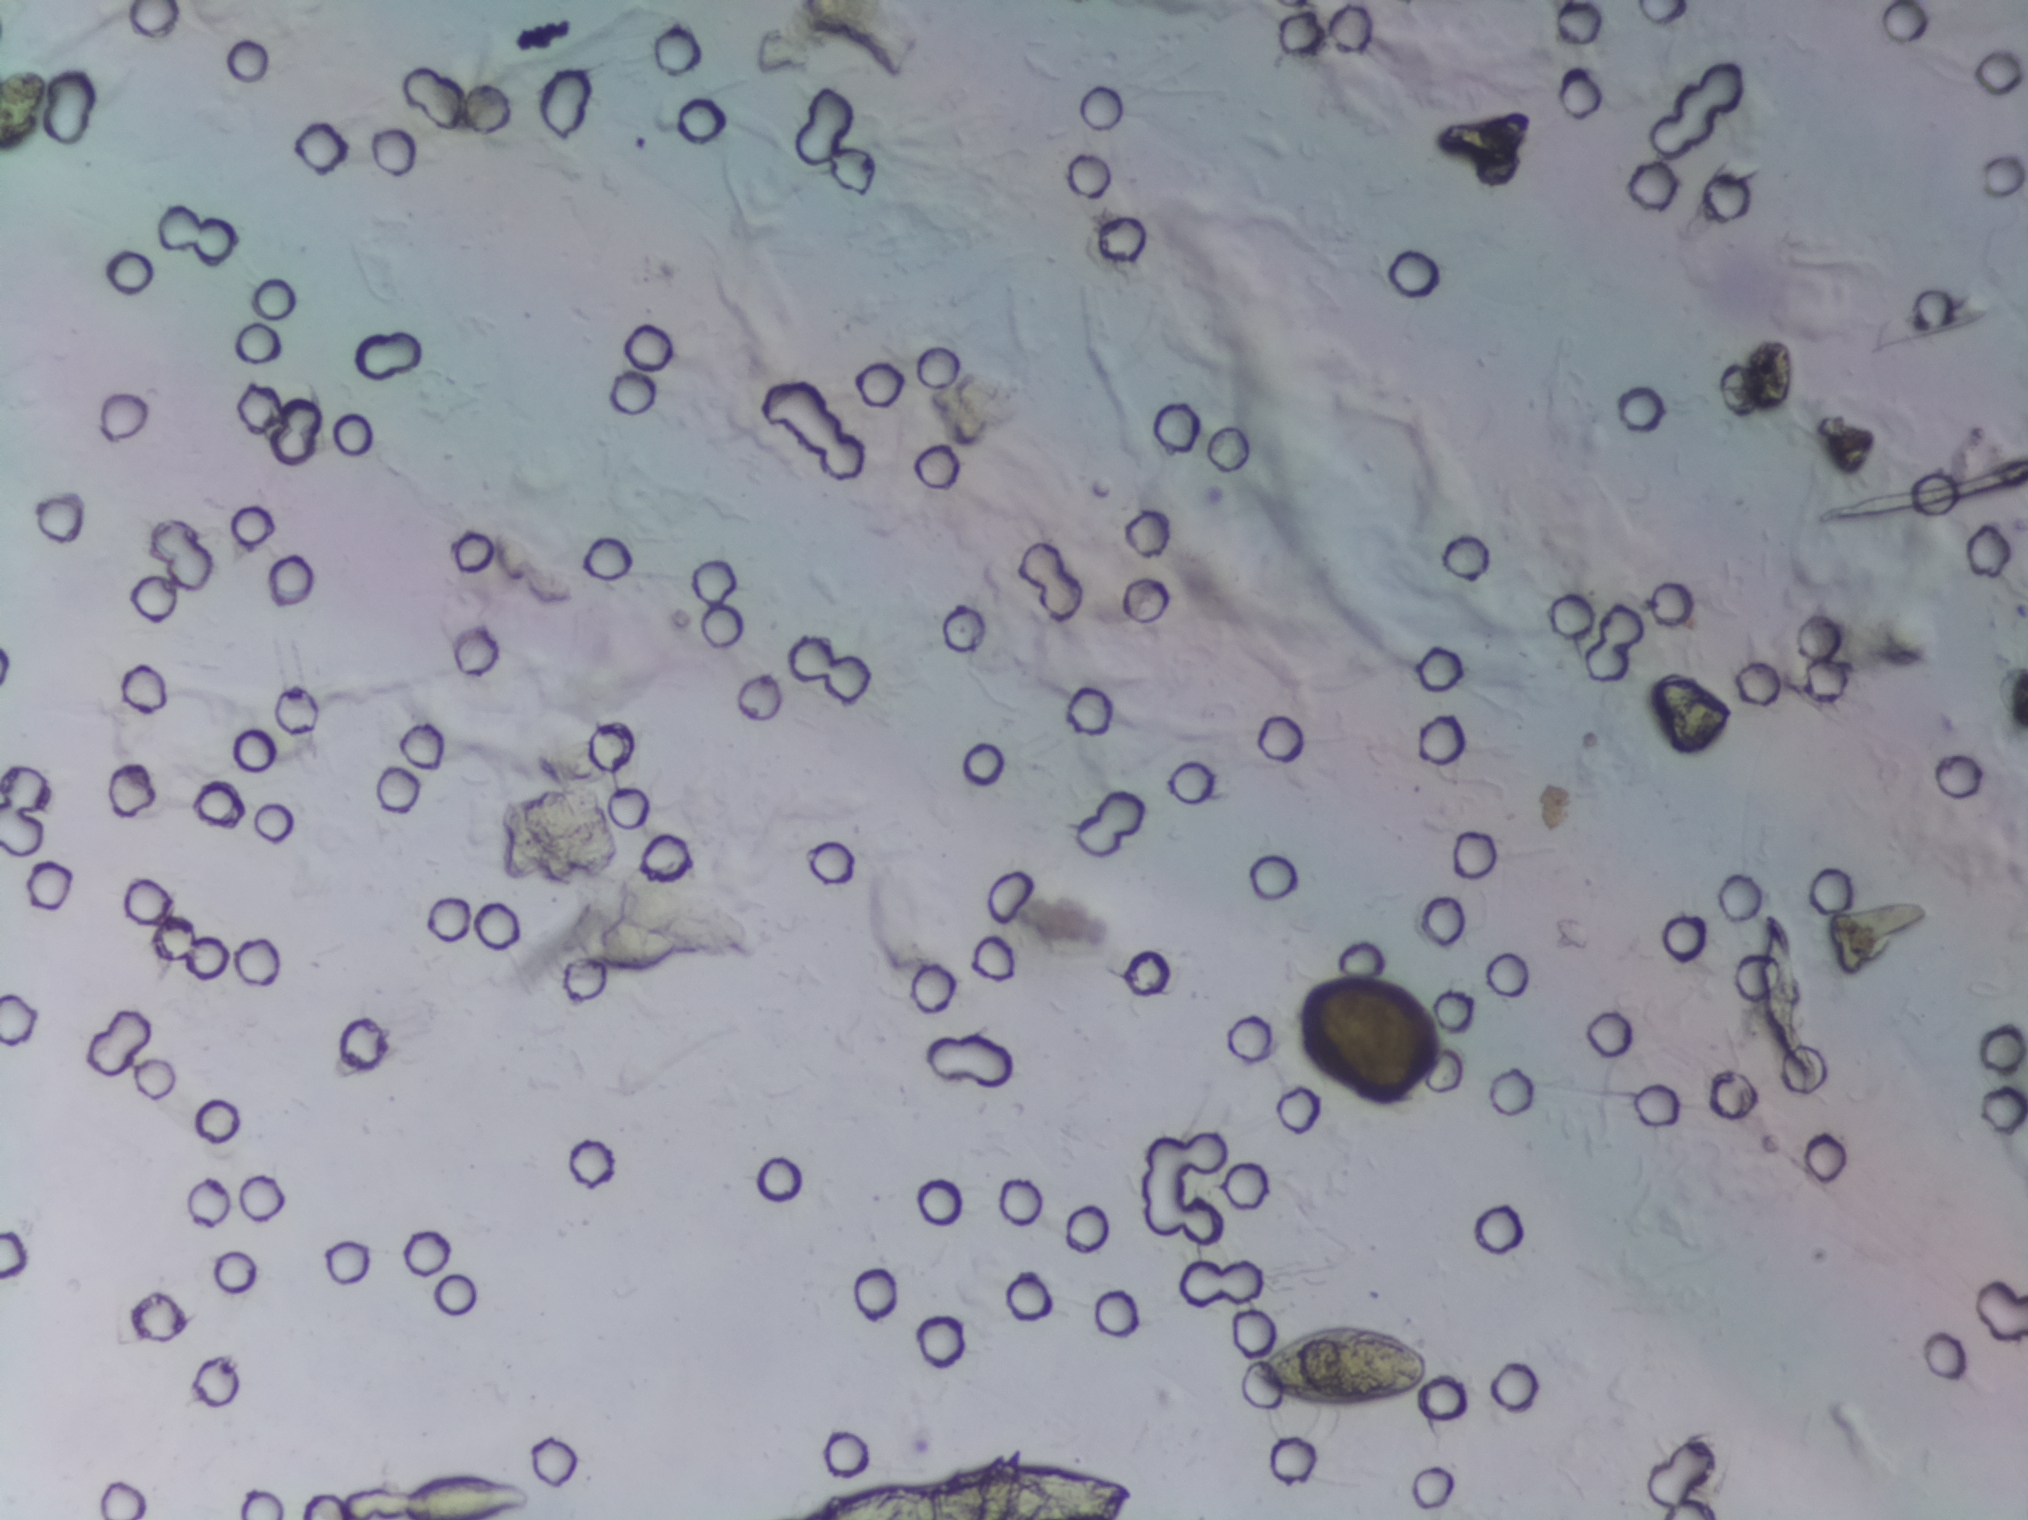
Urine filtration membrane under a 4× objective, photographed by an automated digital microscope.
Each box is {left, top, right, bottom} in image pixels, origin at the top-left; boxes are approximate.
Schistosoma eggs, outlined areas: {1244, 1320, 1432, 1412}. About 0.4% of the image's pixels are marked (the marked pixels themselves, not the box around them). Eggs that touch can end up inside the same outlined area. Any one outlined egg may, rarely, be S. mansoni rather than S. haematobium.